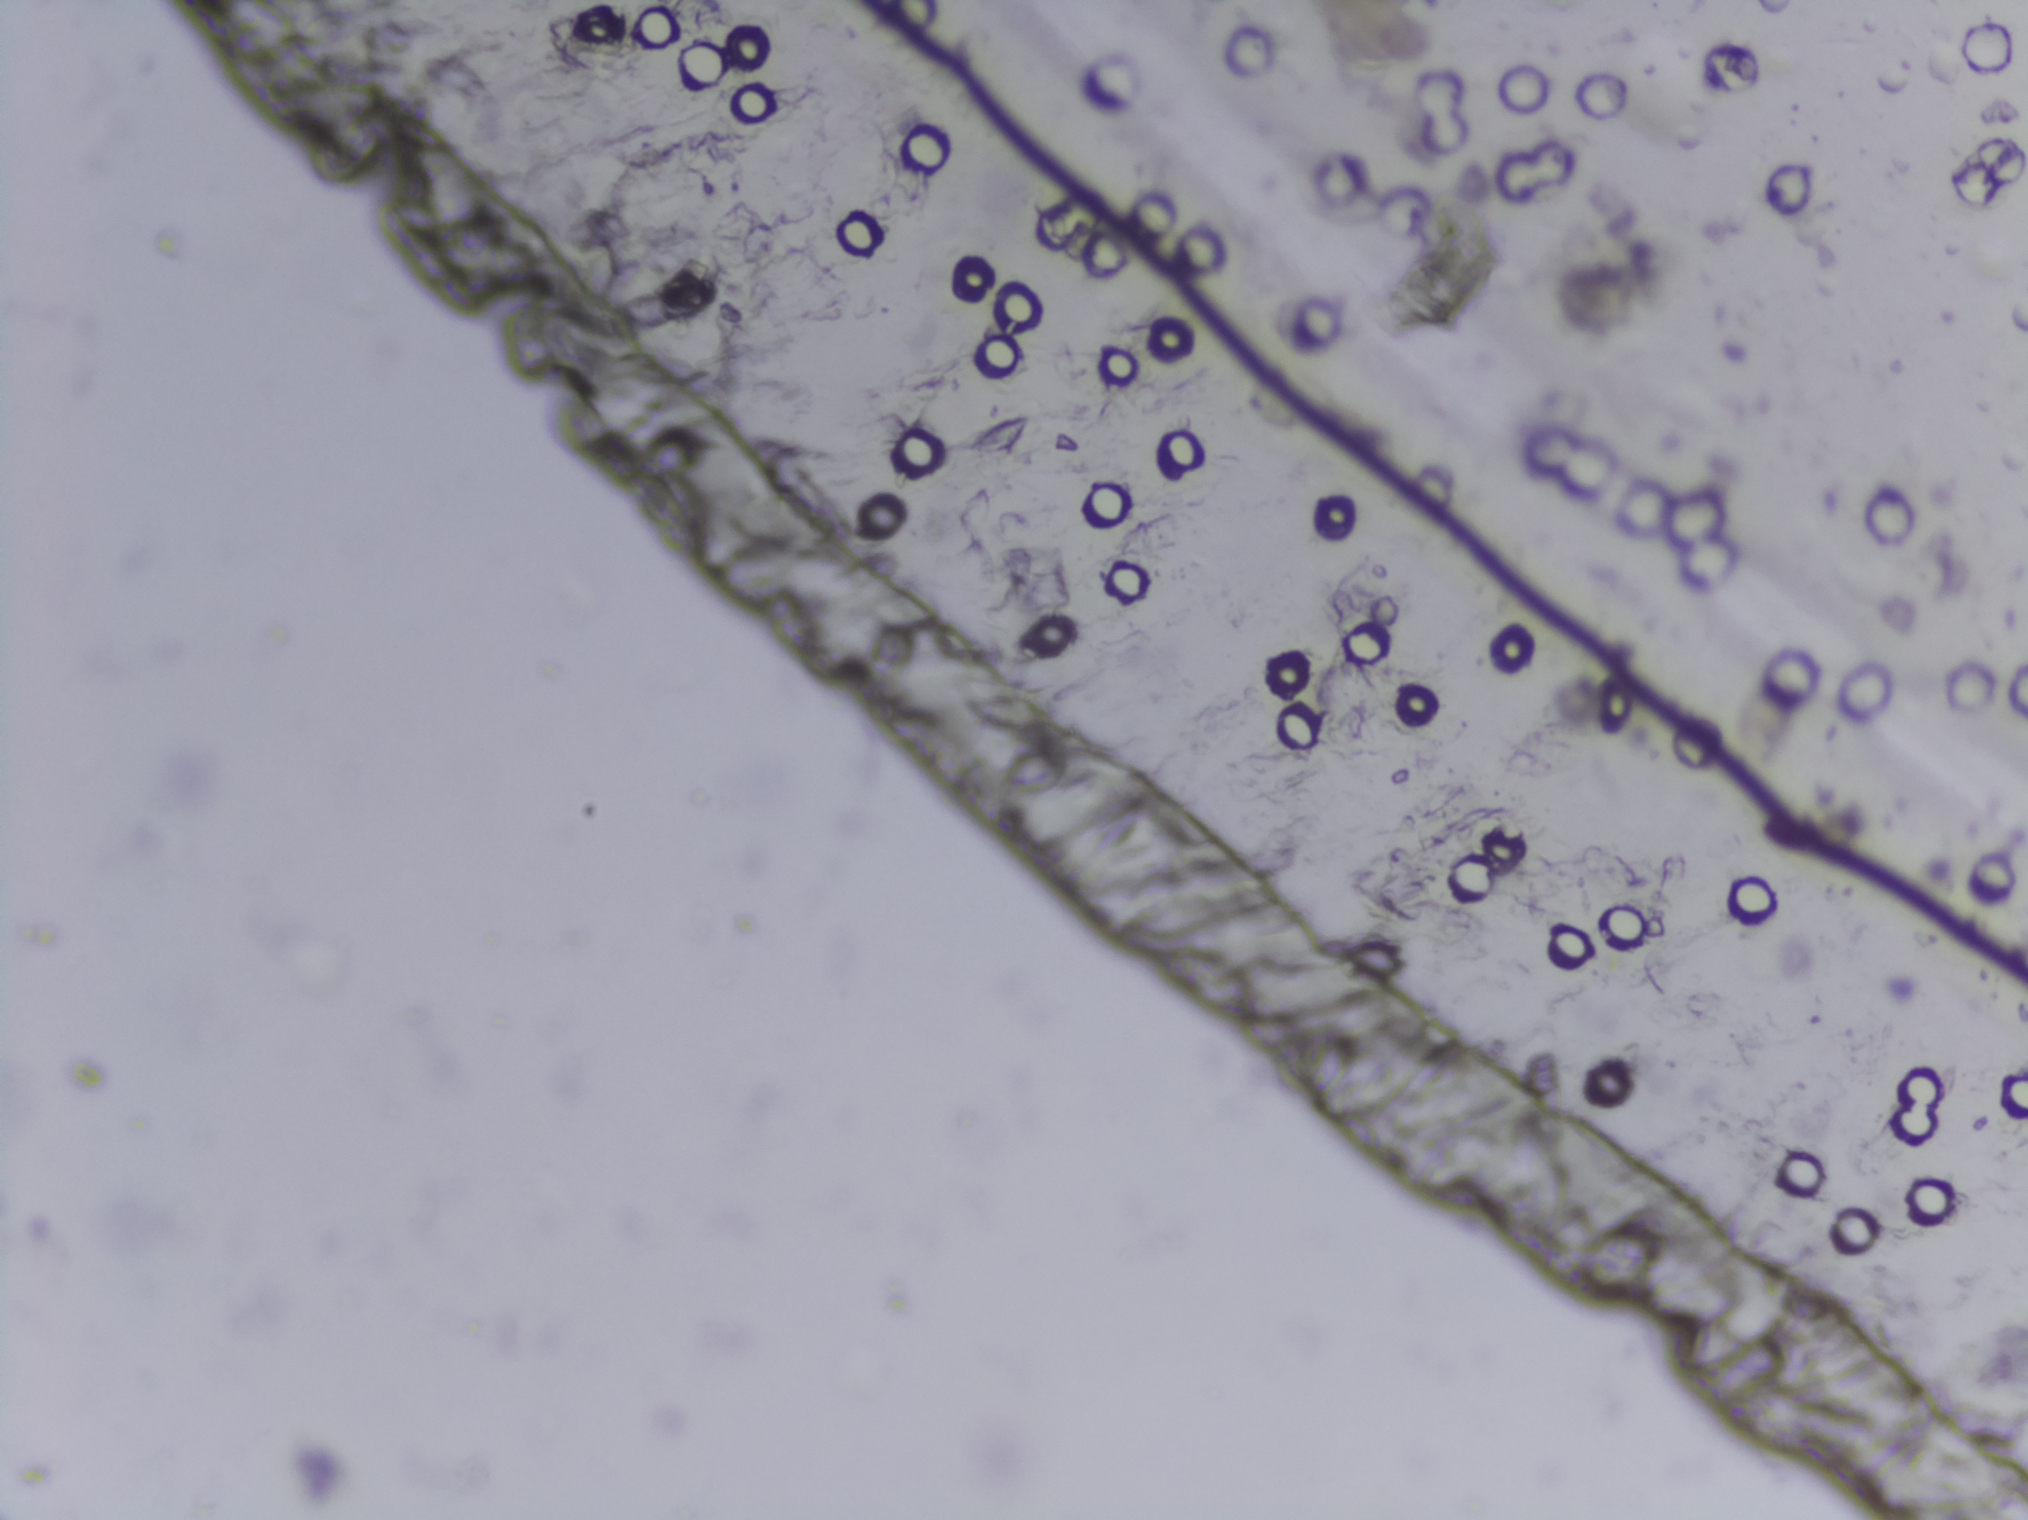
Photograph from an automated digital microscope: urine filter membrane, 4× objective.
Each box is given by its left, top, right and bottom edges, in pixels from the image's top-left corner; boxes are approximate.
The expert annotation marks no Schistosoma egg in this field of view.